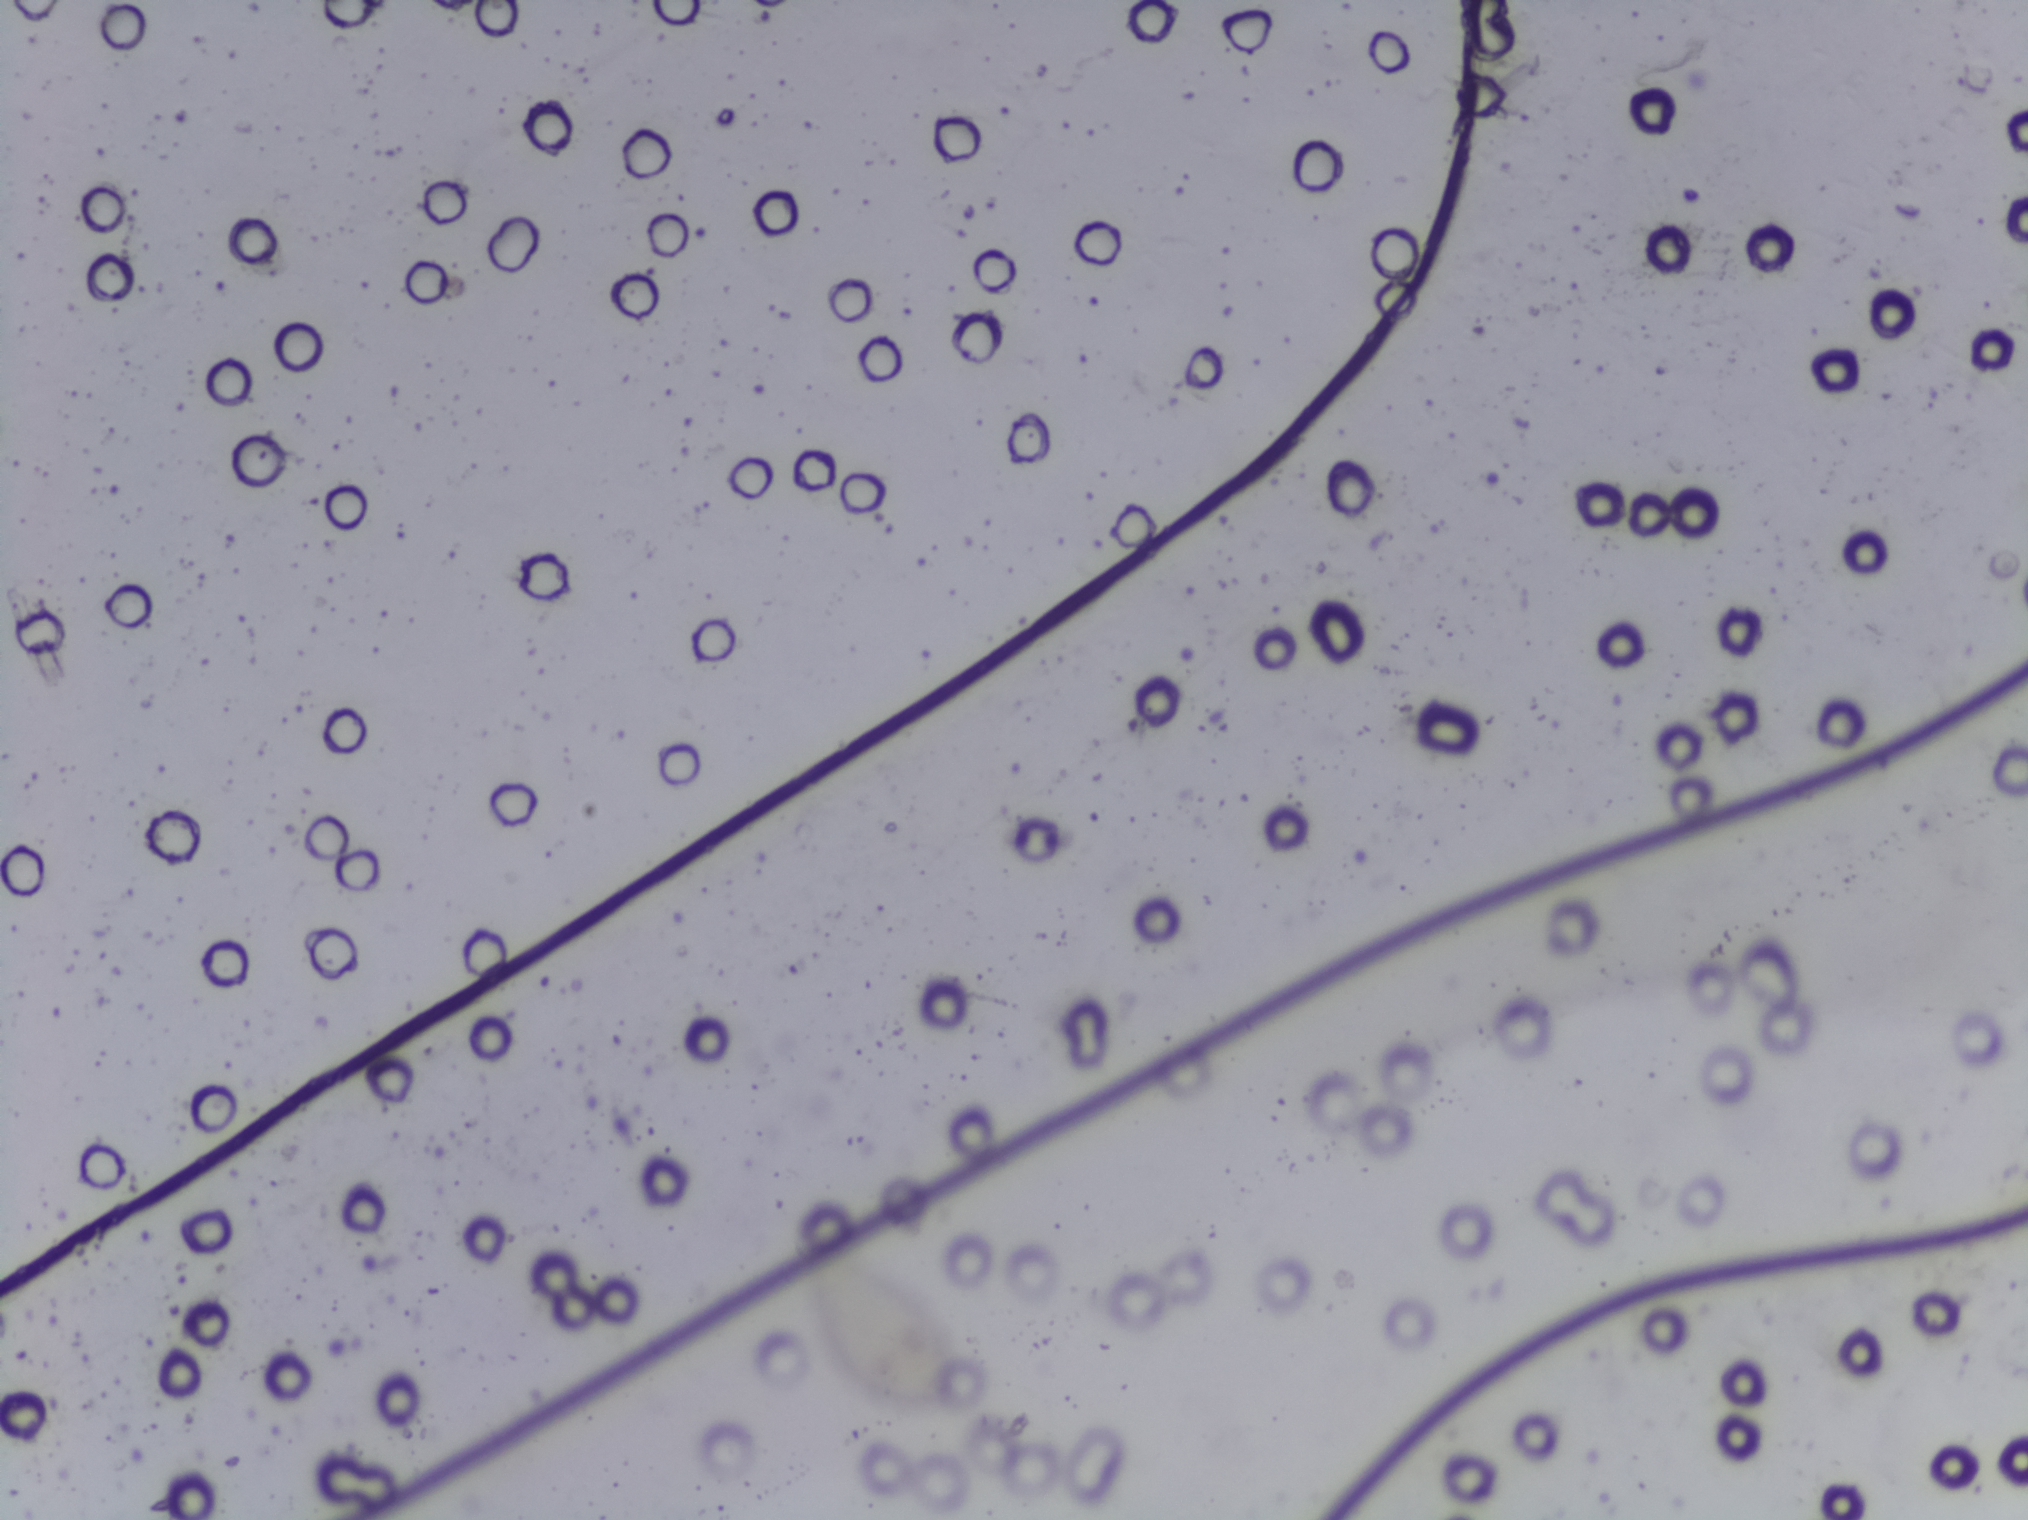
Urine filtration membrane under a 4× objective, photographed by an automated digital microscope.
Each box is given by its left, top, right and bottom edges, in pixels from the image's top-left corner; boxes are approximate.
Schistosoma eggs are outlined in the expert annotation at (left=781, top=1218, right=984, bottom=1430). Eggs that touch can end up inside the same outlined area.